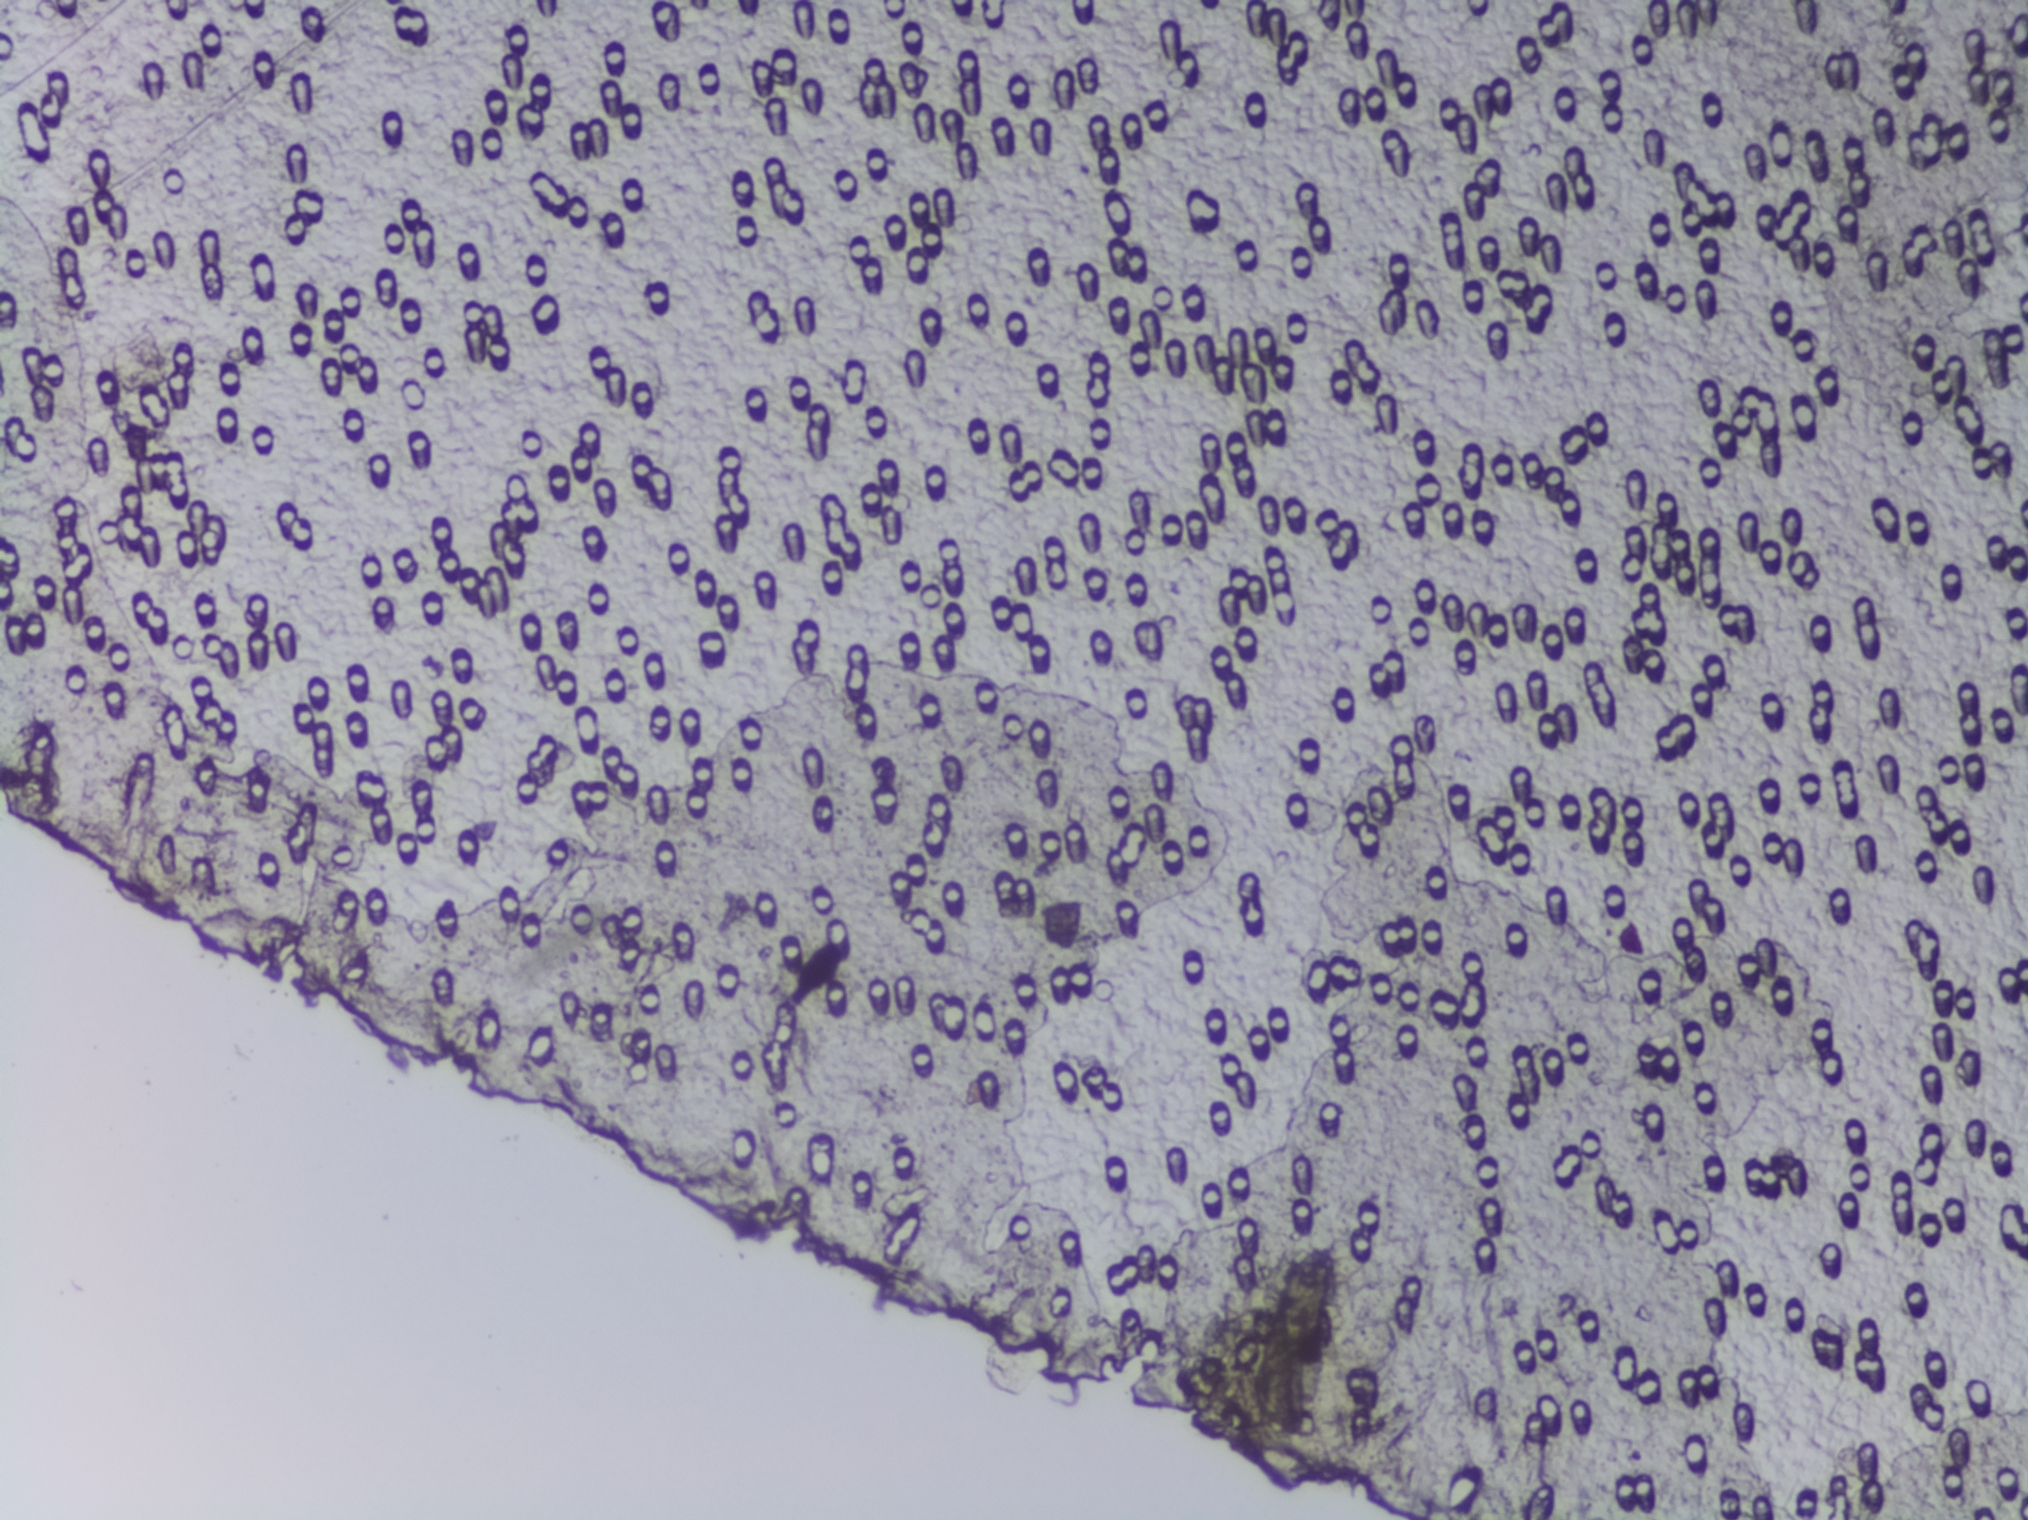
Microscope photograph (4× objective) of a membrane that a urine sample was filtered through.
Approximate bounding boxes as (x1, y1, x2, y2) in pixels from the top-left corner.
The expert annotation outlines no Schistosoma egg in this image.